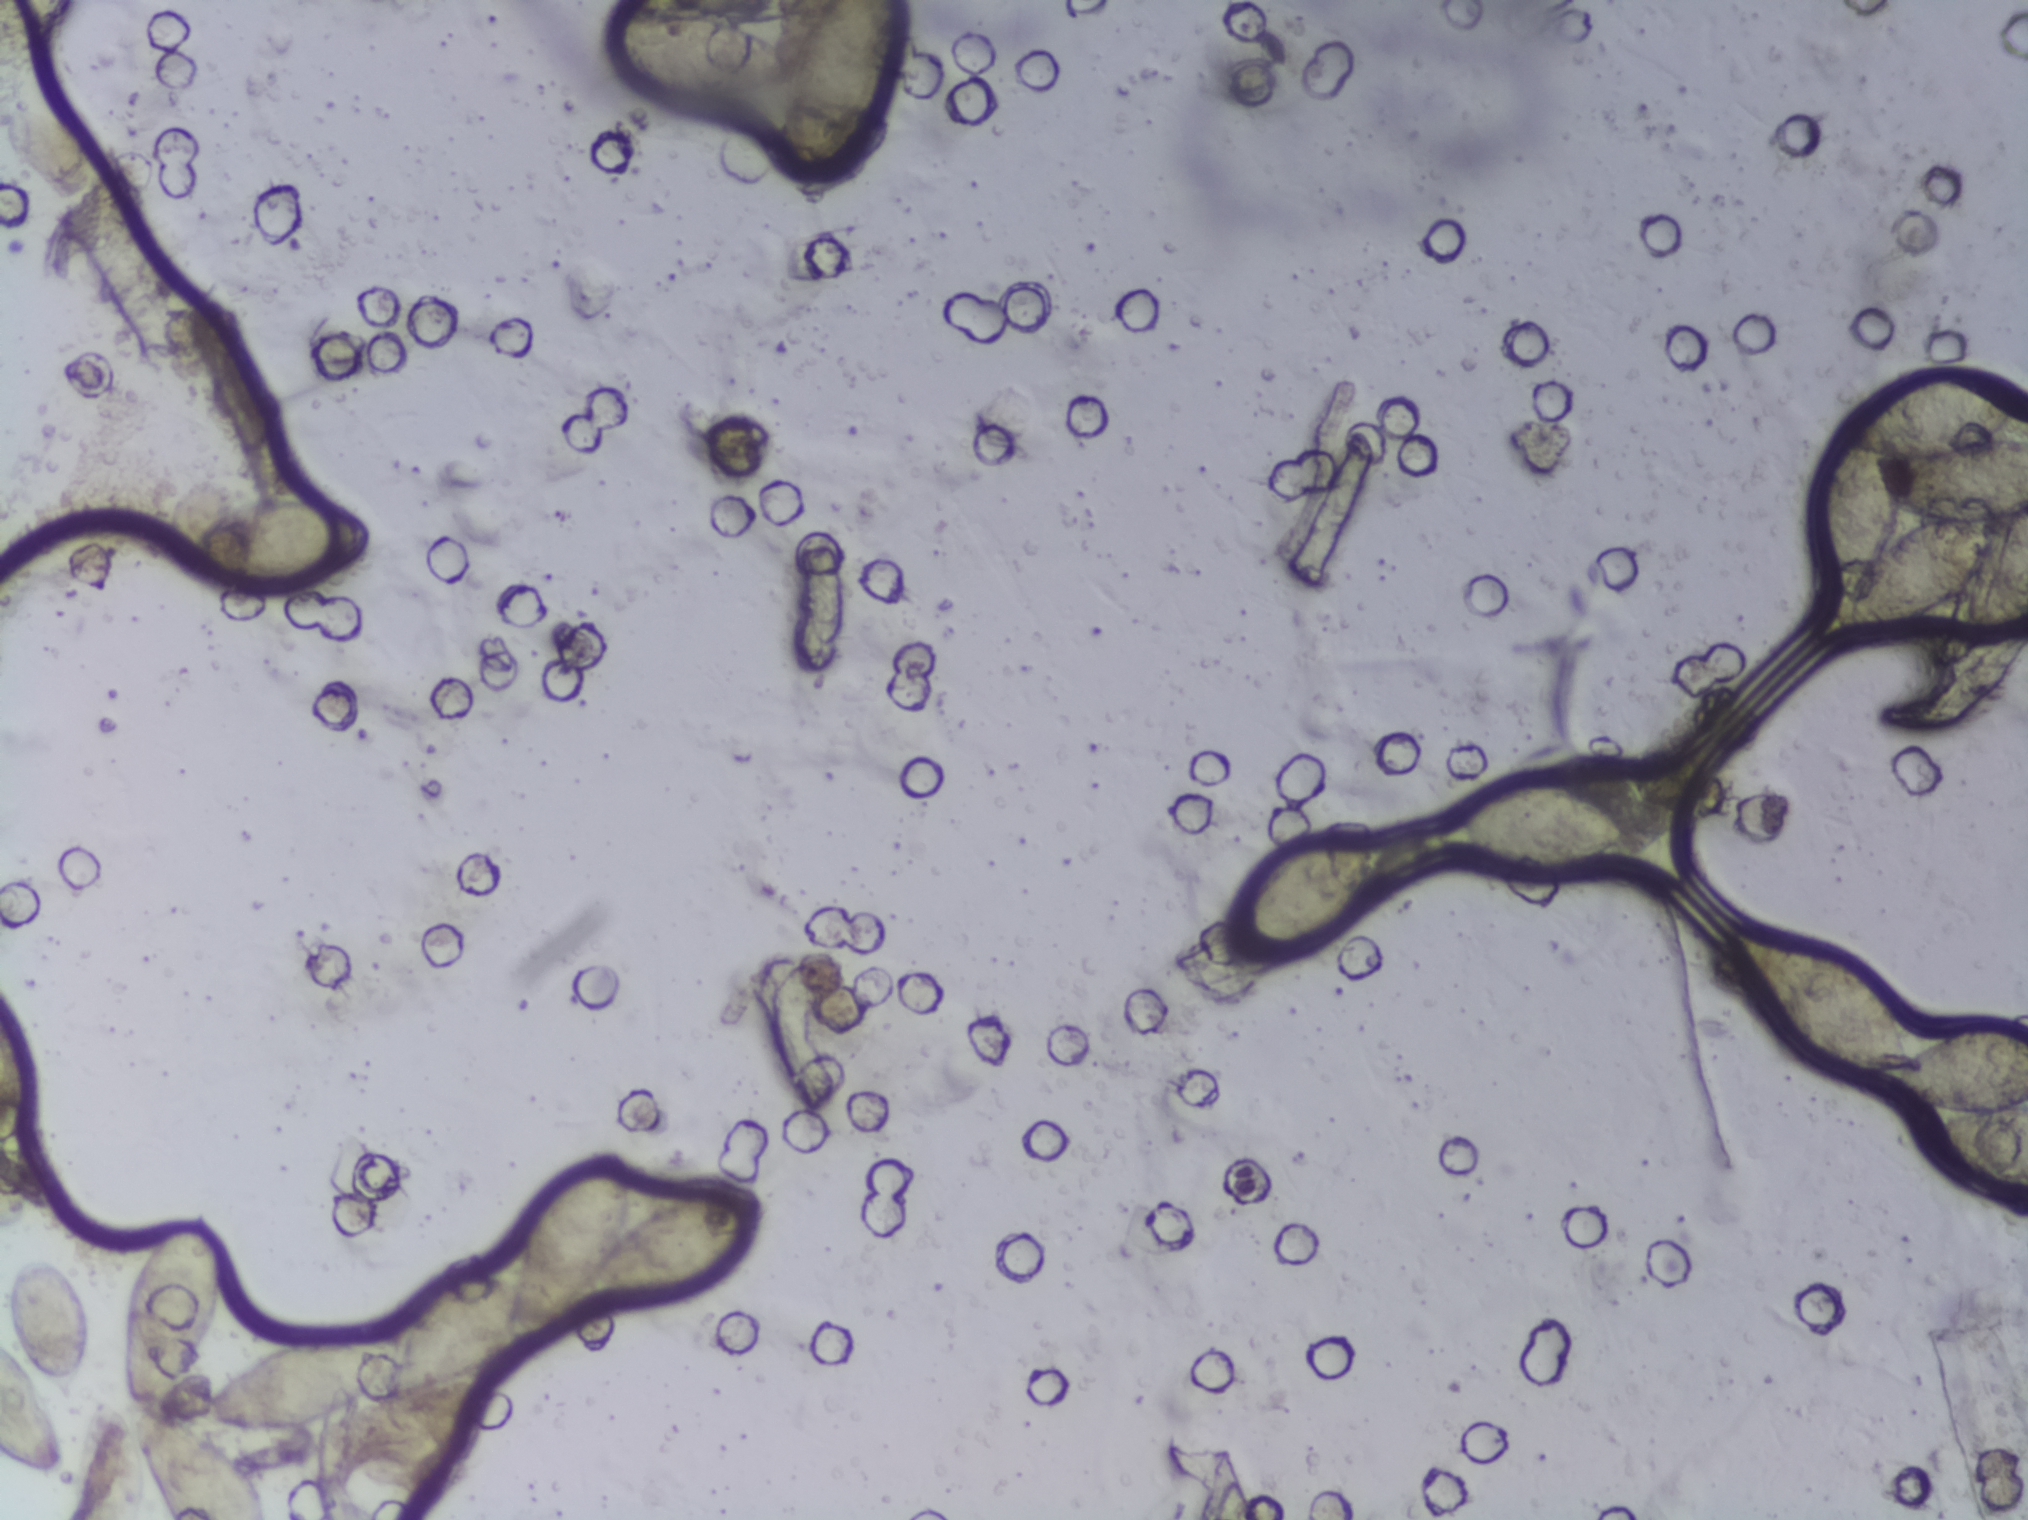
Photograph from an automated digital microscope: urine filter membrane, 4× objective.
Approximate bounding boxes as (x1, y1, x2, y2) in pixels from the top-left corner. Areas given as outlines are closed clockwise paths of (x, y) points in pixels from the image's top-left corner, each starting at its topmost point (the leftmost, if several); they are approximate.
The expert annotation outlines Schistosoma eggs in ten areas, left to right: box (0, 1242, 92, 1476) (reaching the left edge of the frame); box (72, 1393, 268, 1519) (reaching the bottom edge of the frame); box (124, 1210, 225, 1403); box (185, 497, 371, 587); outline (605, 1155), (613, 1155), (623, 1170), (630, 1222), (682, 1192), (753, 1187), (763, 1199), (756, 1246), (723, 1281), (682, 1299), (572, 1308), (533, 1351), (468, 1382), (392, 1398), (381, 1373), (367, 1393), (327, 1420), (287, 1430), (217, 1423), (200, 1414), (198, 1400), (208, 1387), (267, 1349), (349, 1339), (376, 1347), (383, 1365), (421, 1307), (414, 1302), (421, 1294), (477, 1276), (514, 1279), (523, 1227), (535, 1208), (580, 1167) (a cluster of eggs); box (596, 0, 899, 210) (reaching the top edge of the frame); box (1236, 821, 1375, 958); box (1447, 781, 1655, 875); outline (1739, 927), (1797, 936), (1836, 957), (1886, 1009), (1911, 1056), (1969, 1028), (2027, 1032), (2026, 1202), (1971, 1193), (1923, 1145), (1918, 1126), (1958, 1111), (1880, 1099), (1864, 1081), (1787, 1046), (1737, 969), (1732, 934) (reaching the right edge of the frame); box (1814, 368, 2027, 631) (a cluster of eggs; reaching the right edge of the frame). A single outlined area may contain several eggs.